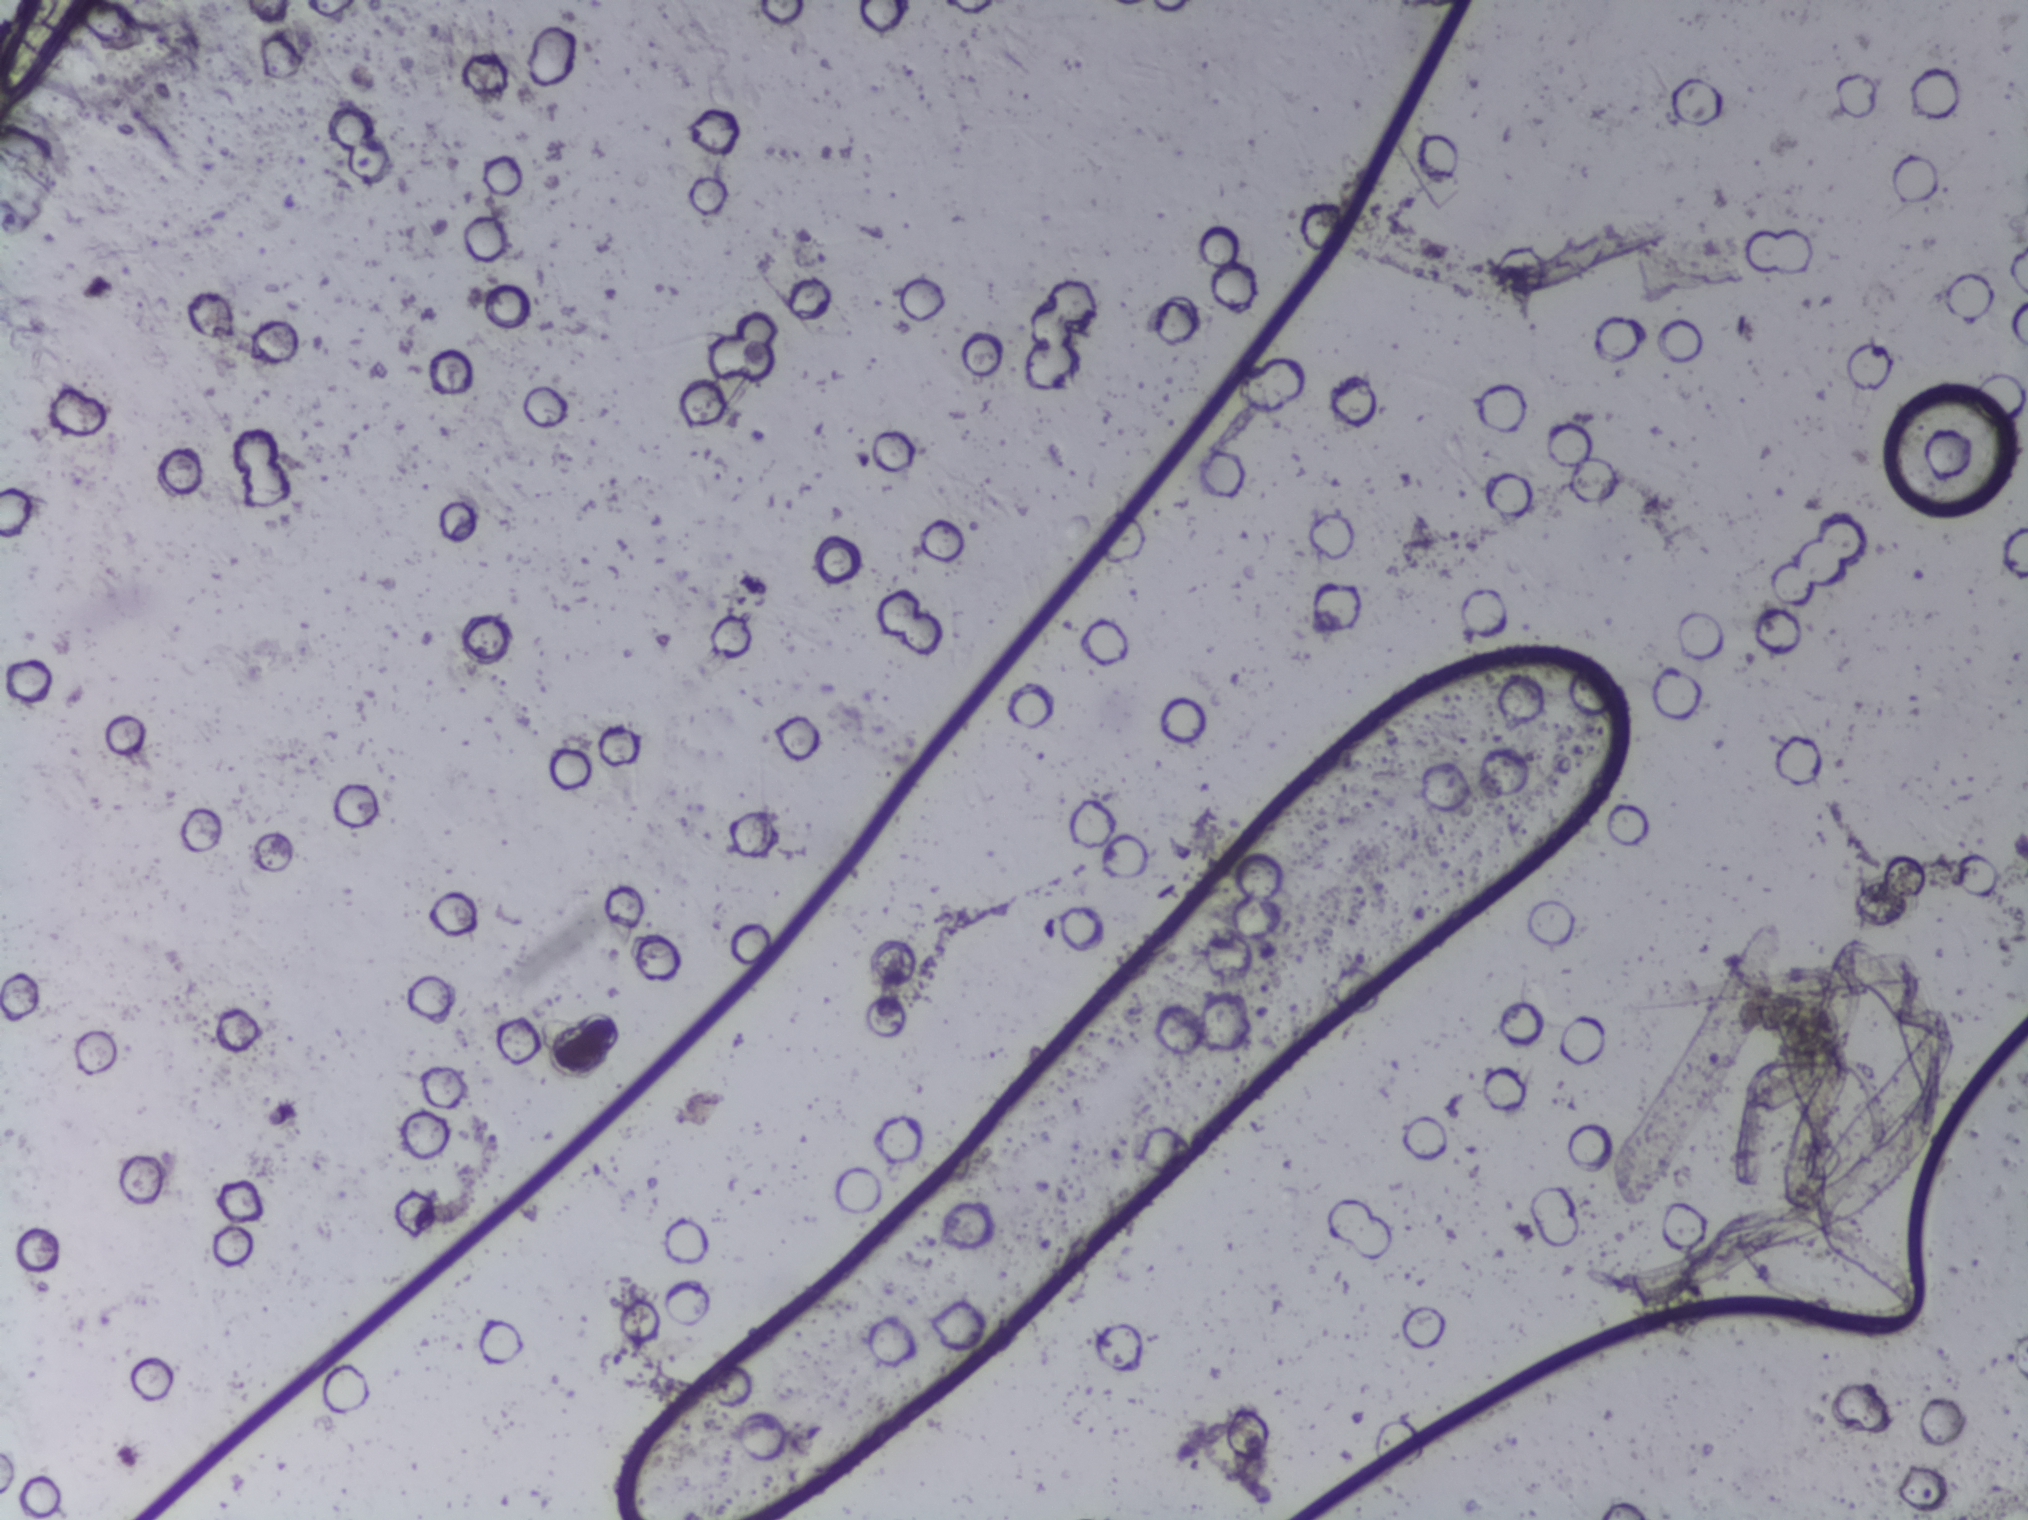
Microscope photograph (4× objective) of a membrane that a urine sample was filtered through.
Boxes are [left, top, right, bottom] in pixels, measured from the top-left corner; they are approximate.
No area of this image was outlined as a Schistosoma egg.